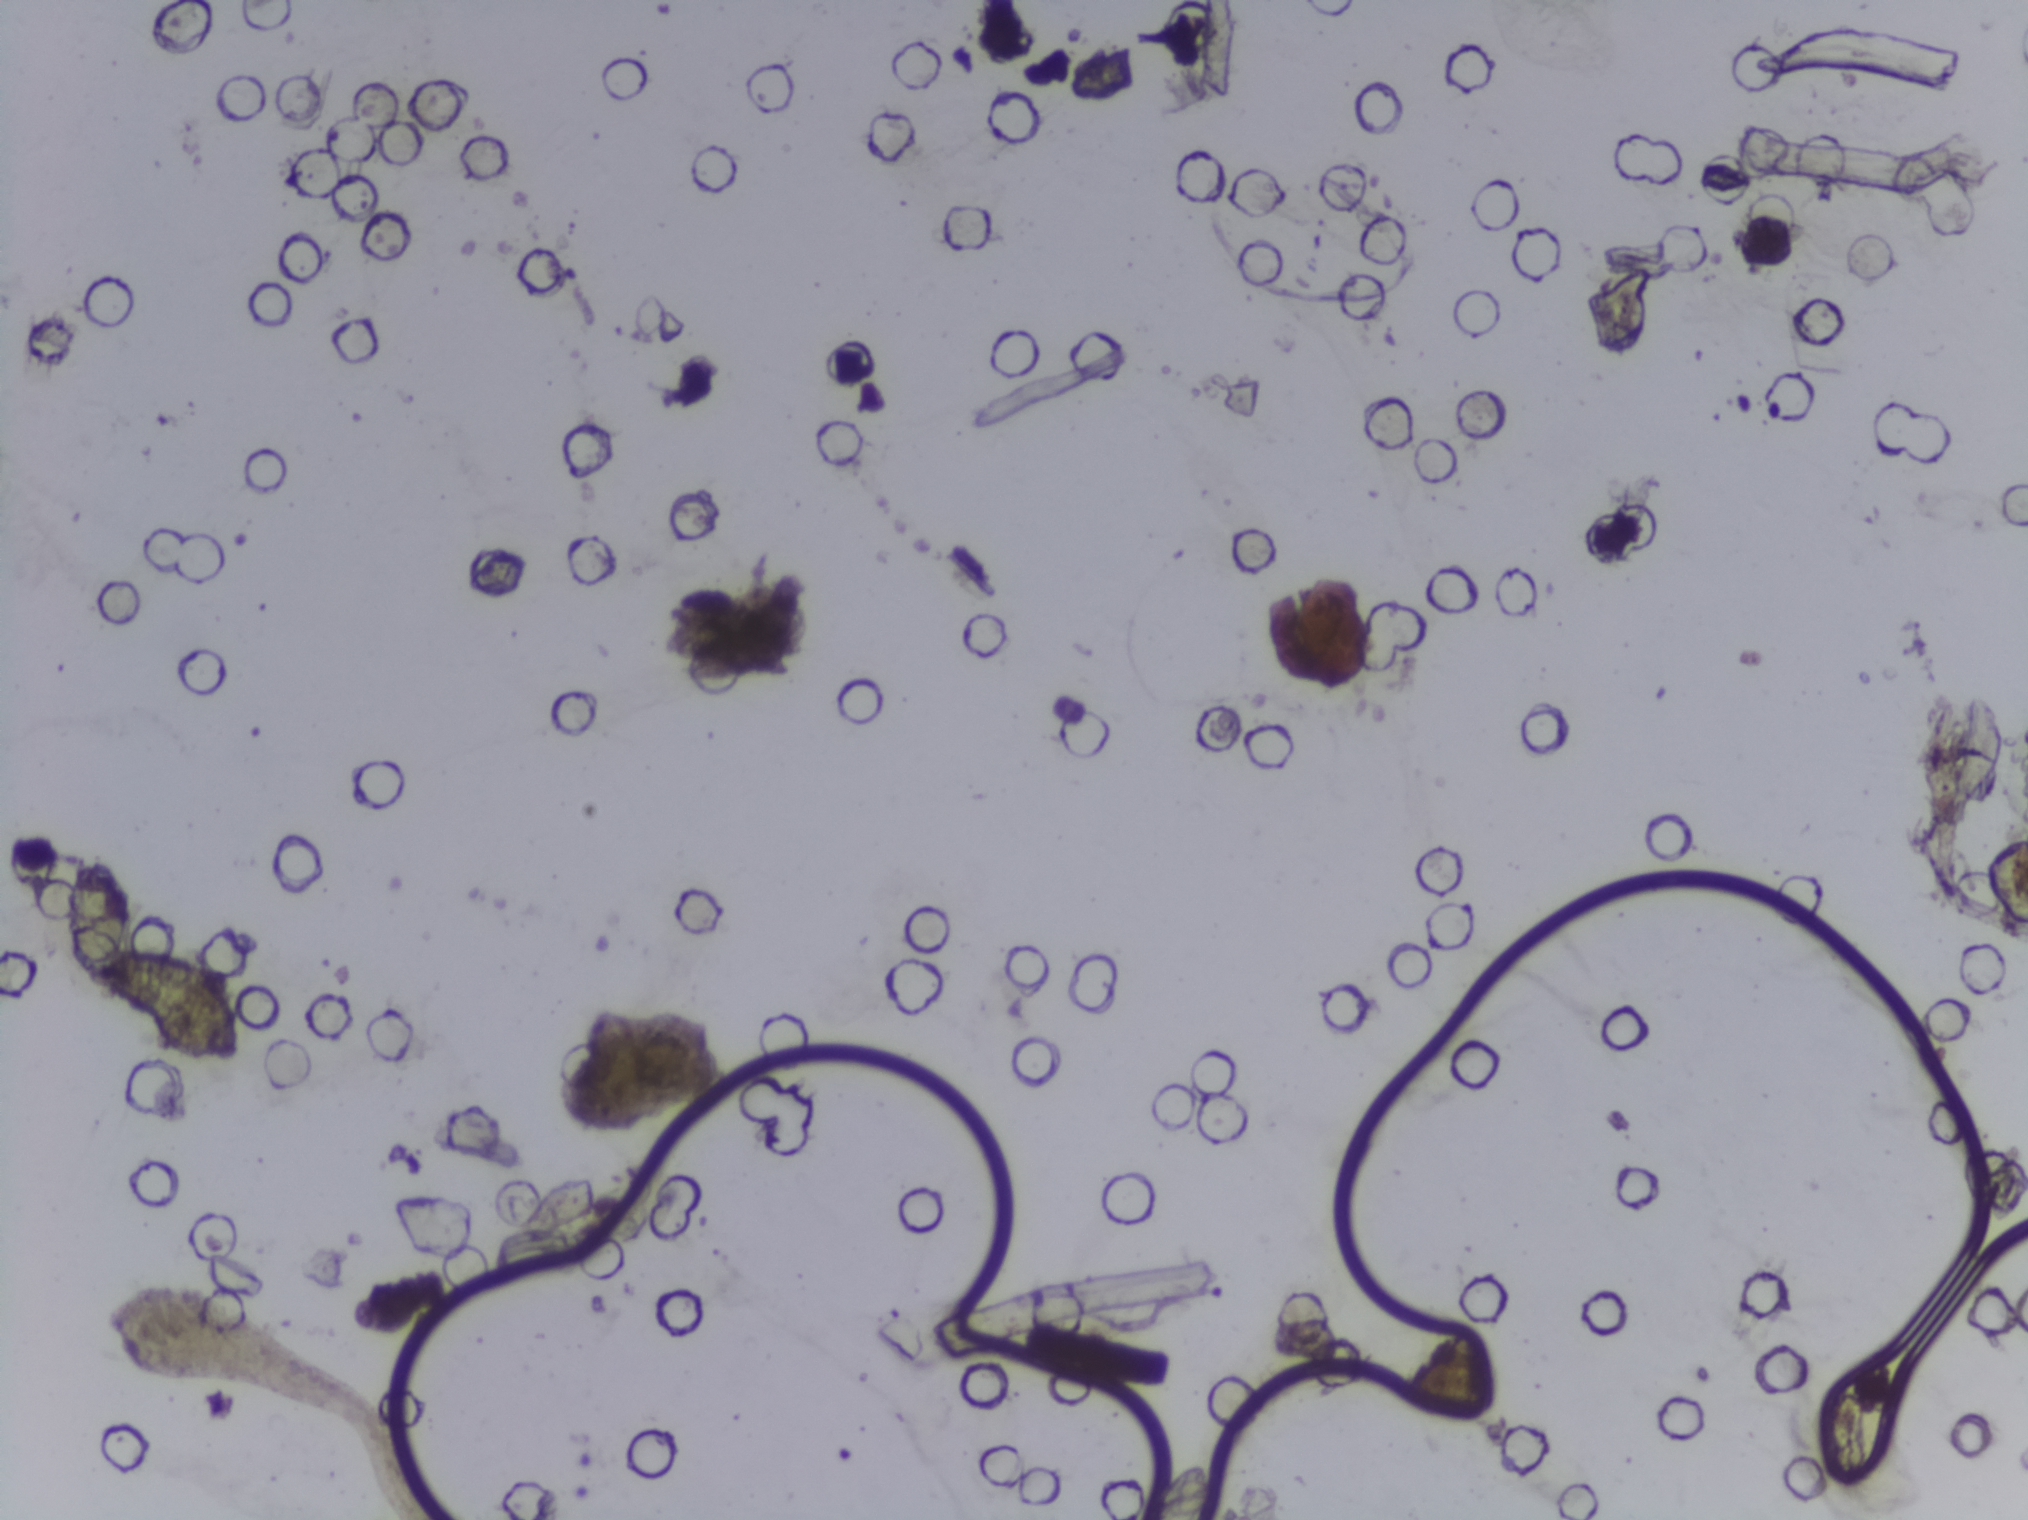
Urine filtration membrane under a 4× objective, photographed by an automated digital microscope.
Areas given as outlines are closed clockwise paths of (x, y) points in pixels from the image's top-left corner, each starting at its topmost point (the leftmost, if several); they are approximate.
One area of this image is outlined as Schistosoma eggs: outline (92, 843), (104, 844), (125, 864), (136, 895), (136, 943), (198, 960), (227, 984), (241, 1024), (242, 1053), (234, 1062), (199, 1064), (173, 1055), (92, 1001), (67, 960), (59, 910), (71, 861). An outlined area can hold more than one egg.